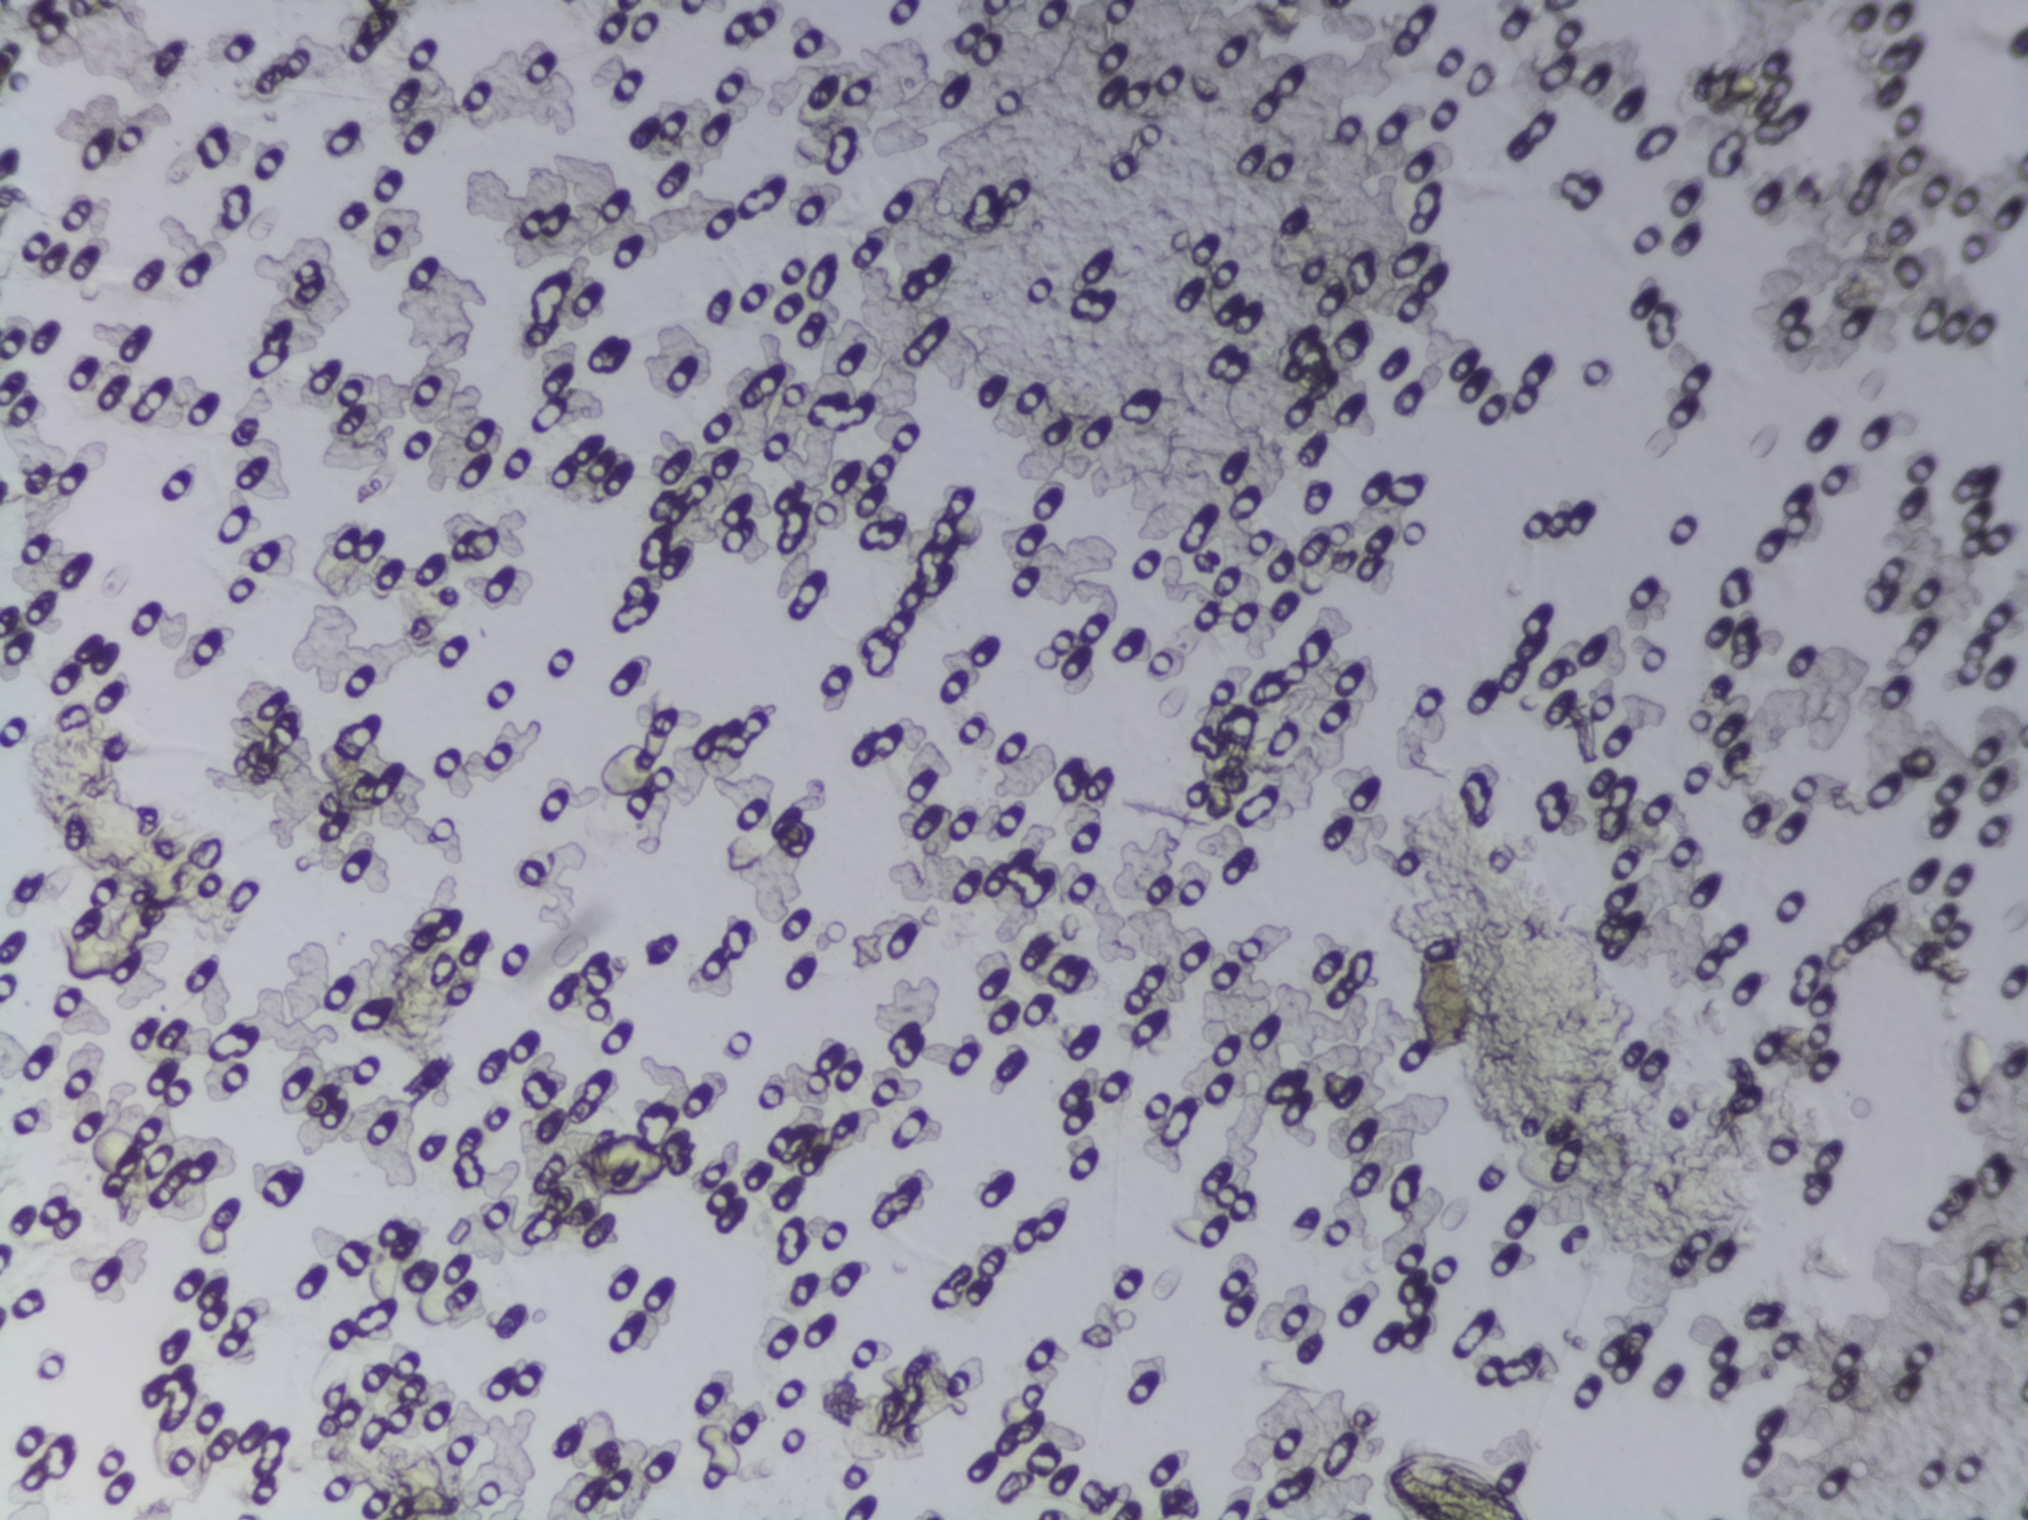
Urine filtration membrane under a 4× objective, photographed by an automated digital microscope. Field of view: about 1.5 mm wide and 1.1 mm high.
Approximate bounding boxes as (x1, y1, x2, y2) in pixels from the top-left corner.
Areas outlined as Schistosoma eggs: (1374, 1447, 1534, 1519) (reaching the bottom edge of the frame). An outlined area can hold more than one egg.